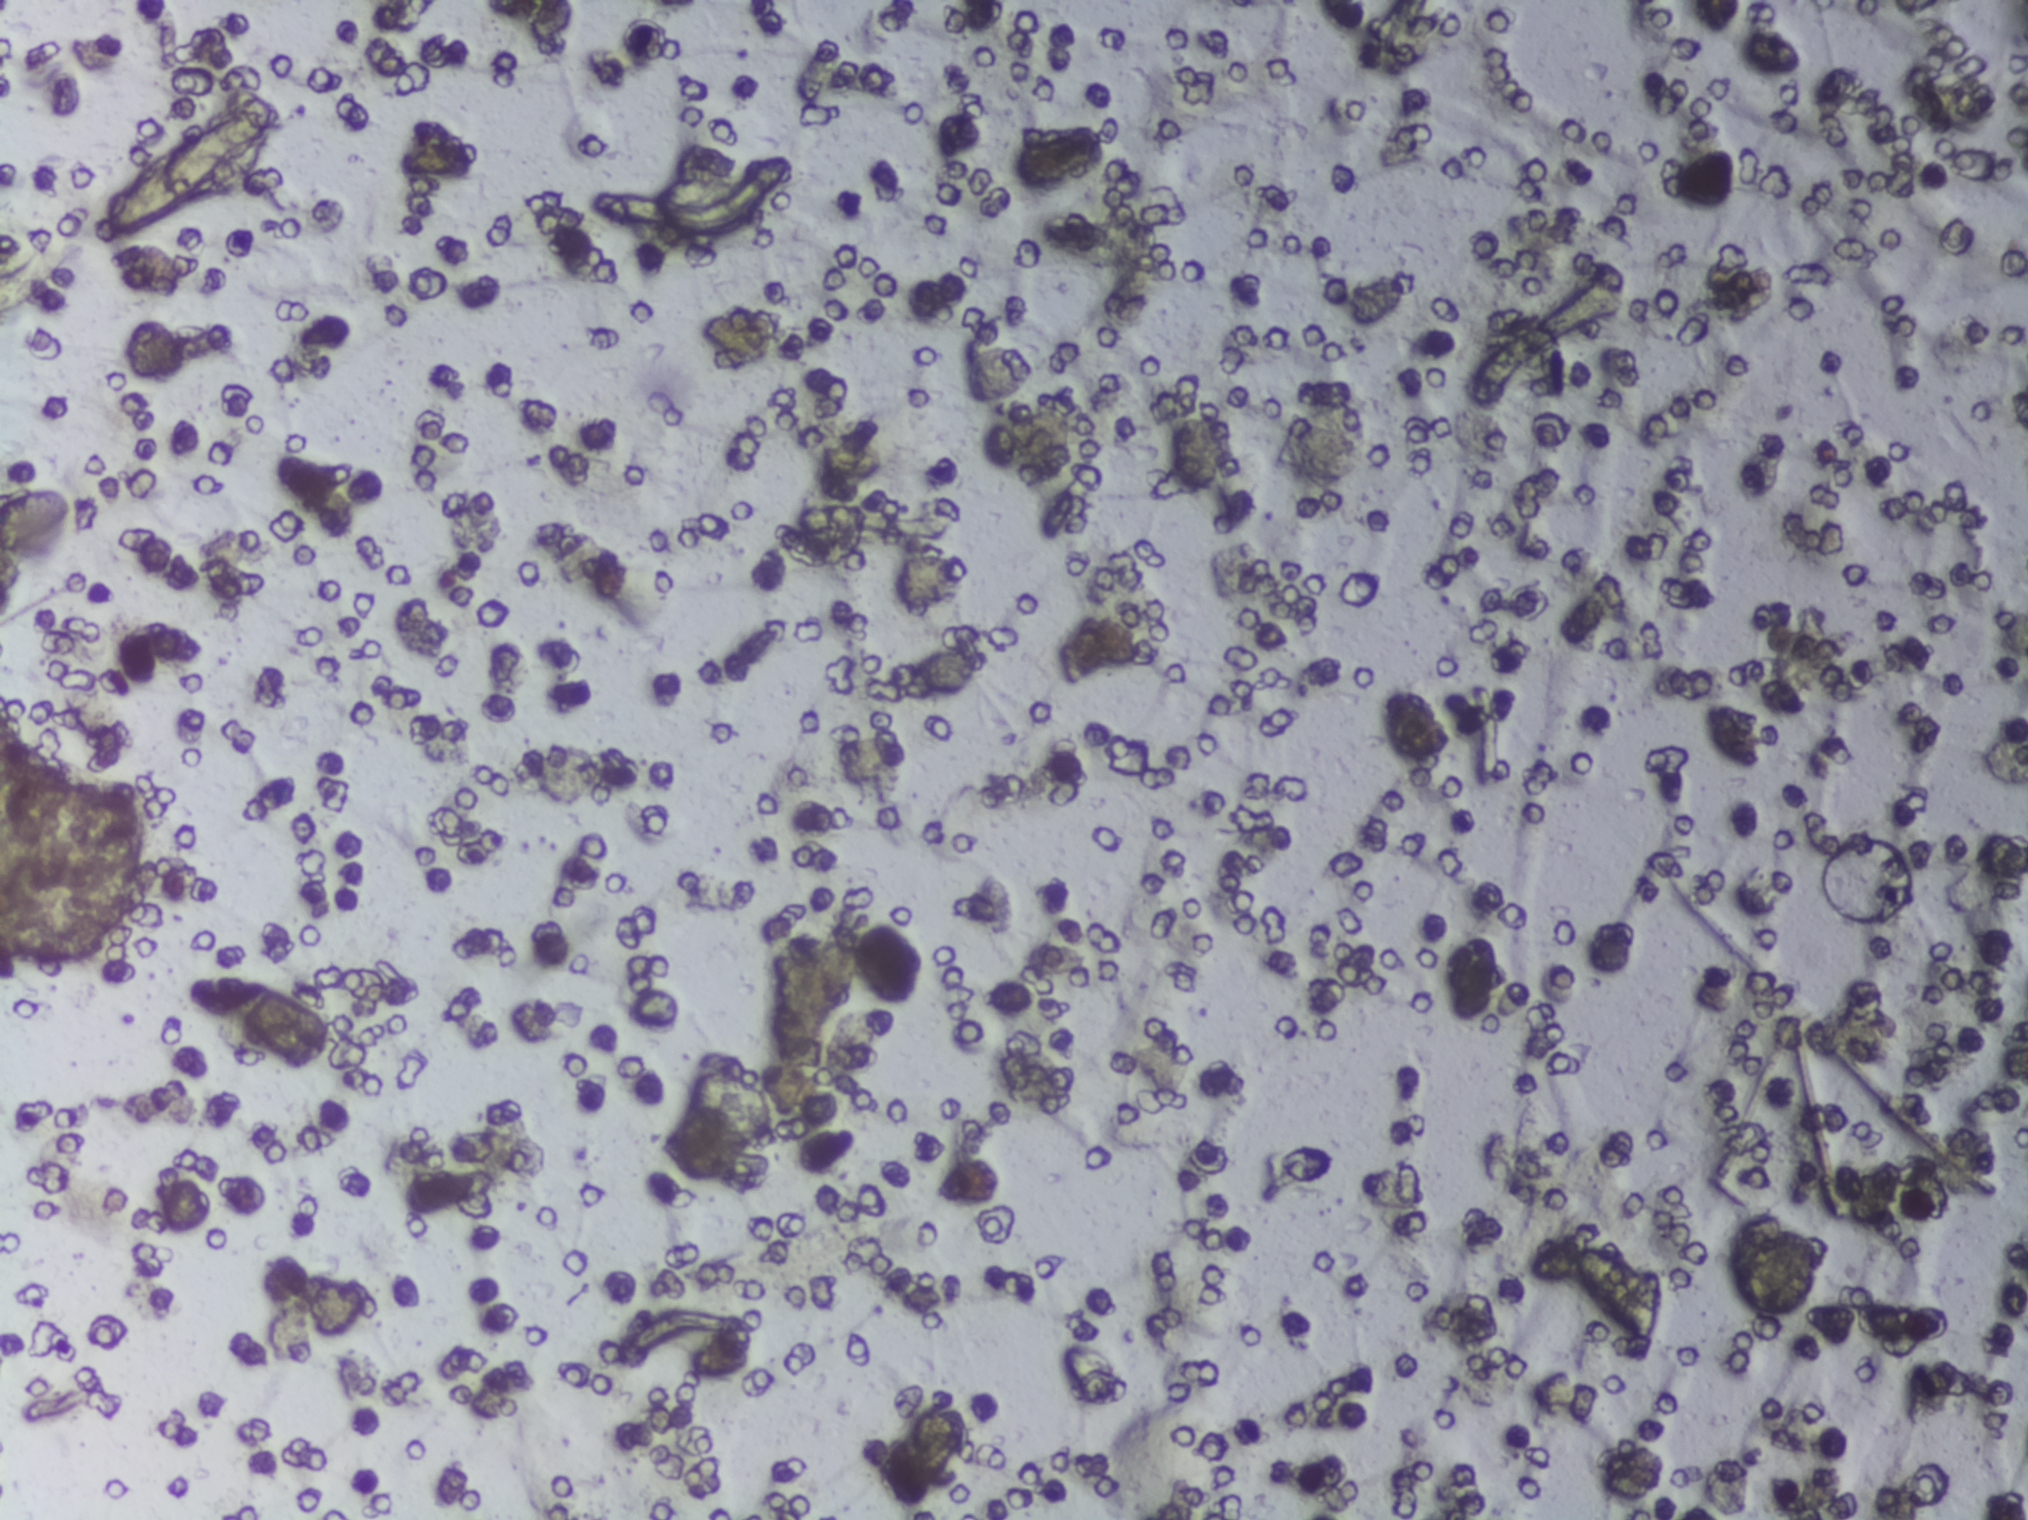
Photograph from an automated digital microscope: urine filter membrane, 4× objective. Field of view: about 1.5 mm wide and 1.1 mm high.
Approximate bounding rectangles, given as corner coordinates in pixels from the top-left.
No Schistosoma egg is outlined in this image's expert annotation.